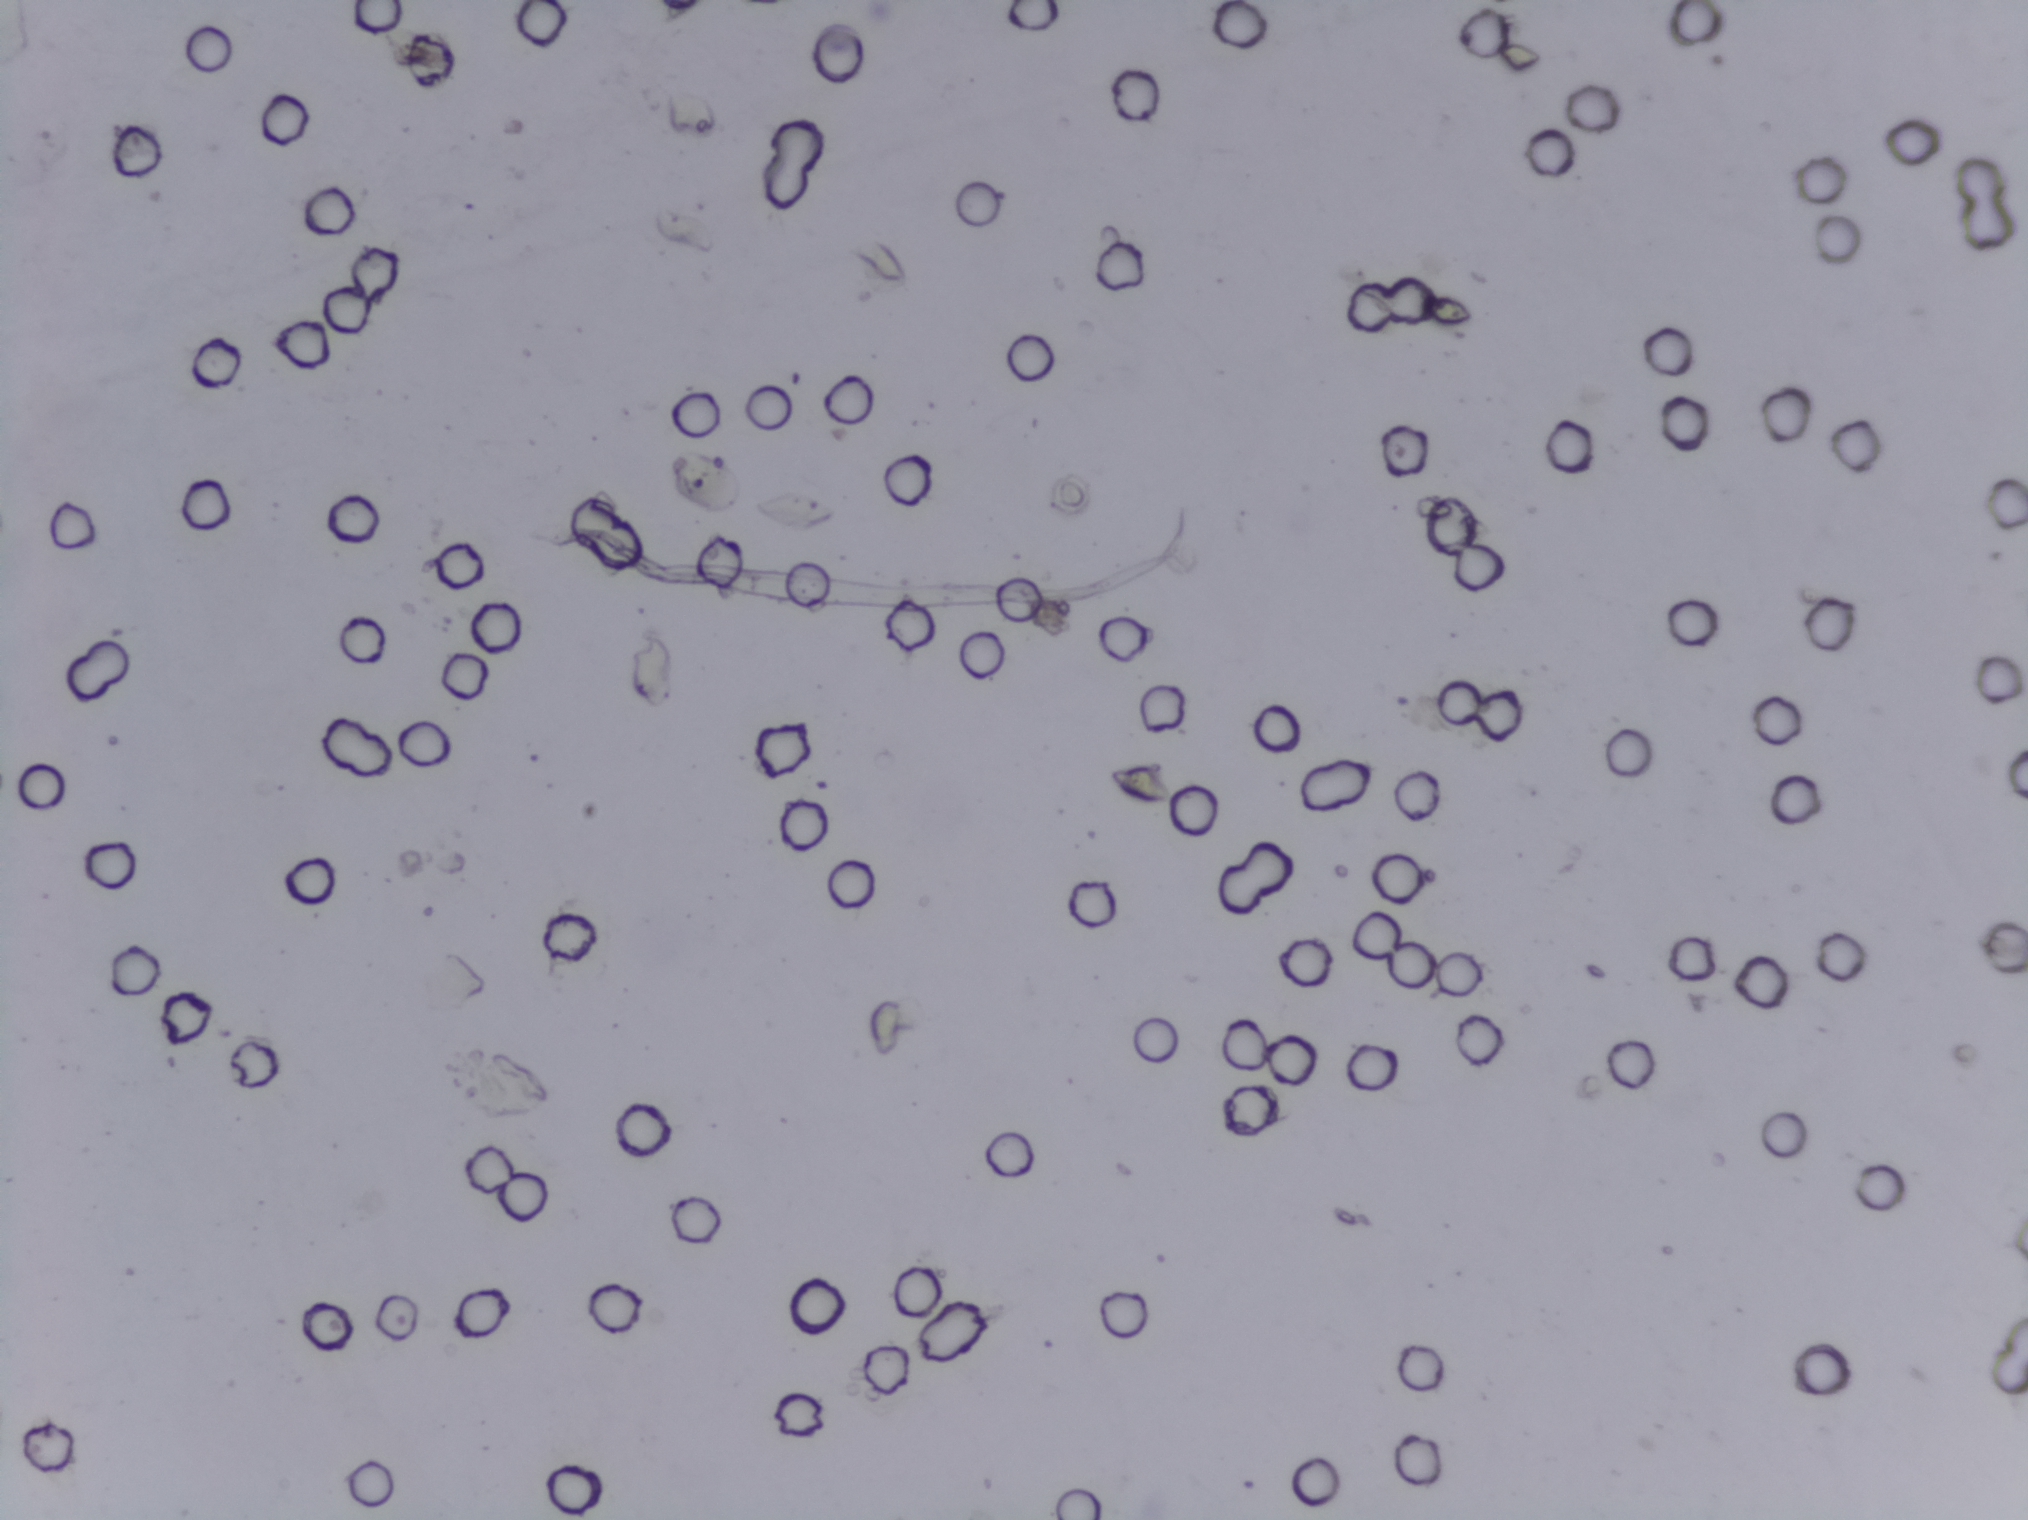
Microscope photograph (4× objective) of a membrane that a urine sample was filtered through.
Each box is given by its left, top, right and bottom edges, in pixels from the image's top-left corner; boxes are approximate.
The expert annotation outlines no Schistosoma egg in this image.